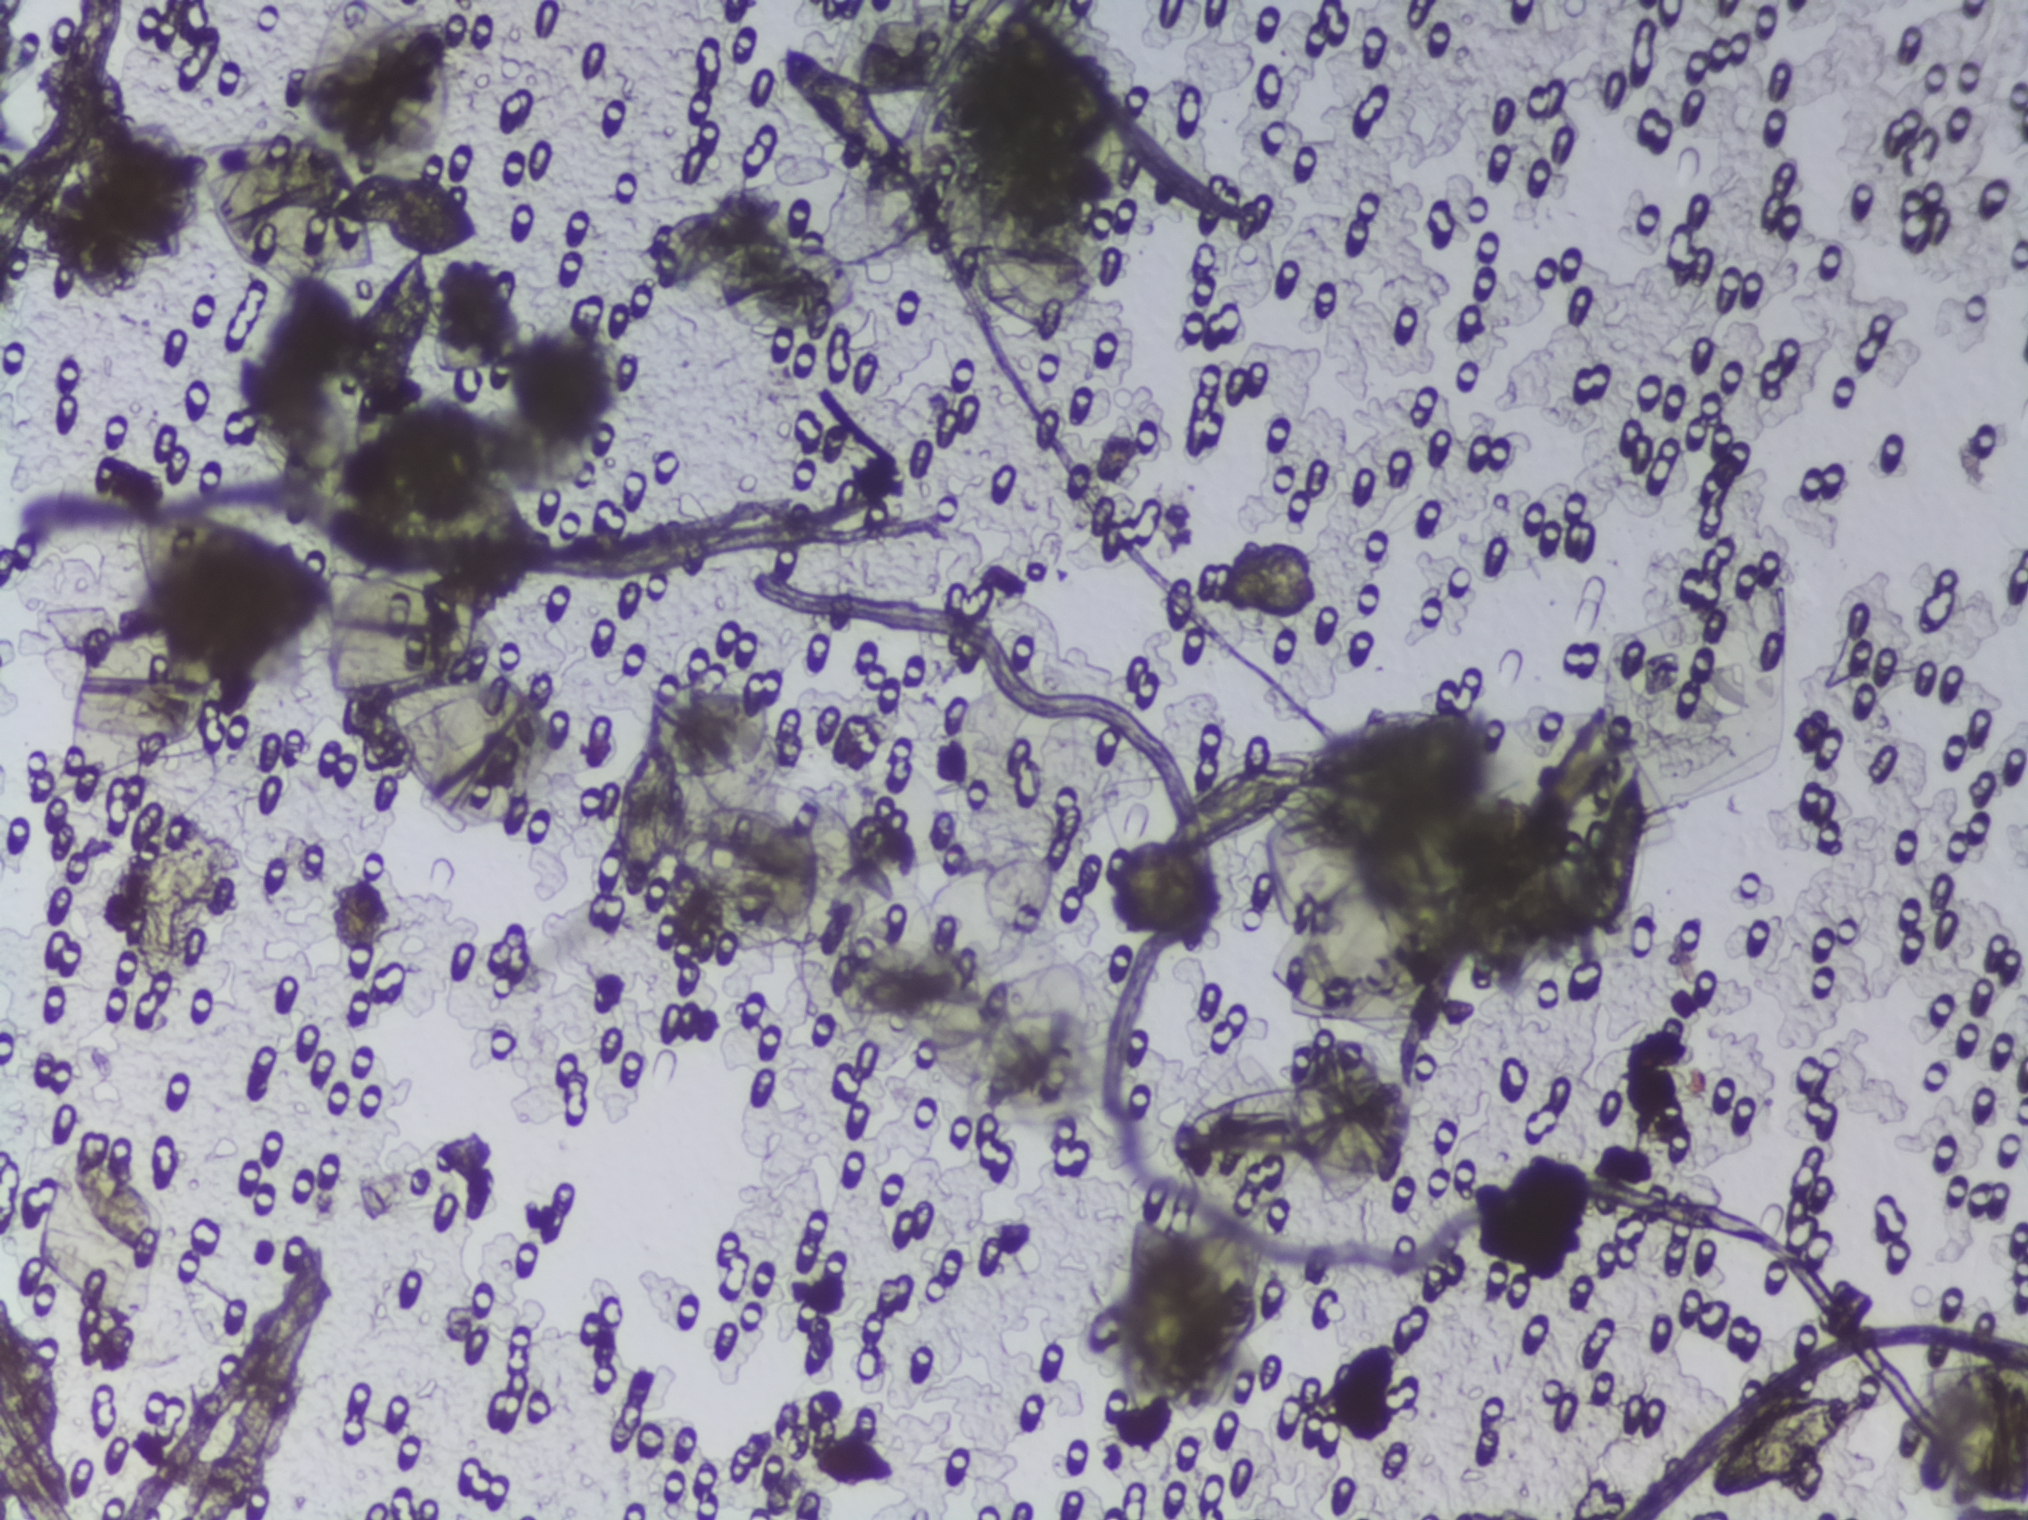
Microscope photograph (4× objective) of a membrane that a urine sample was filtered through.
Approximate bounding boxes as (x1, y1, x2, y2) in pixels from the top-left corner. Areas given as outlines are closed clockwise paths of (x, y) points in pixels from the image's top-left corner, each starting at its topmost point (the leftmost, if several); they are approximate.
Areas outlined as Schistosoma eggs, left to right:
1. box (69, 1145, 163, 1258)
2. outline (427, 173), (467, 200), (479, 218), (479, 249), (469, 257), (422, 252), (432, 275), (429, 328), (404, 402), (393, 412), (380, 412), (364, 404), (350, 384), (347, 342), (362, 307), (409, 248), (389, 234), (329, 227), (319, 220), (319, 204), (364, 177)
3. box (609, 722, 692, 904)
4. box (773, 41, 910, 175)
5. box (1572, 752, 1661, 932)
6. box (1707, 1383, 1870, 1498)
An outlined area can hold more than one egg. A marked egg may occasionally be S. mansoni rather than S. haematobium.